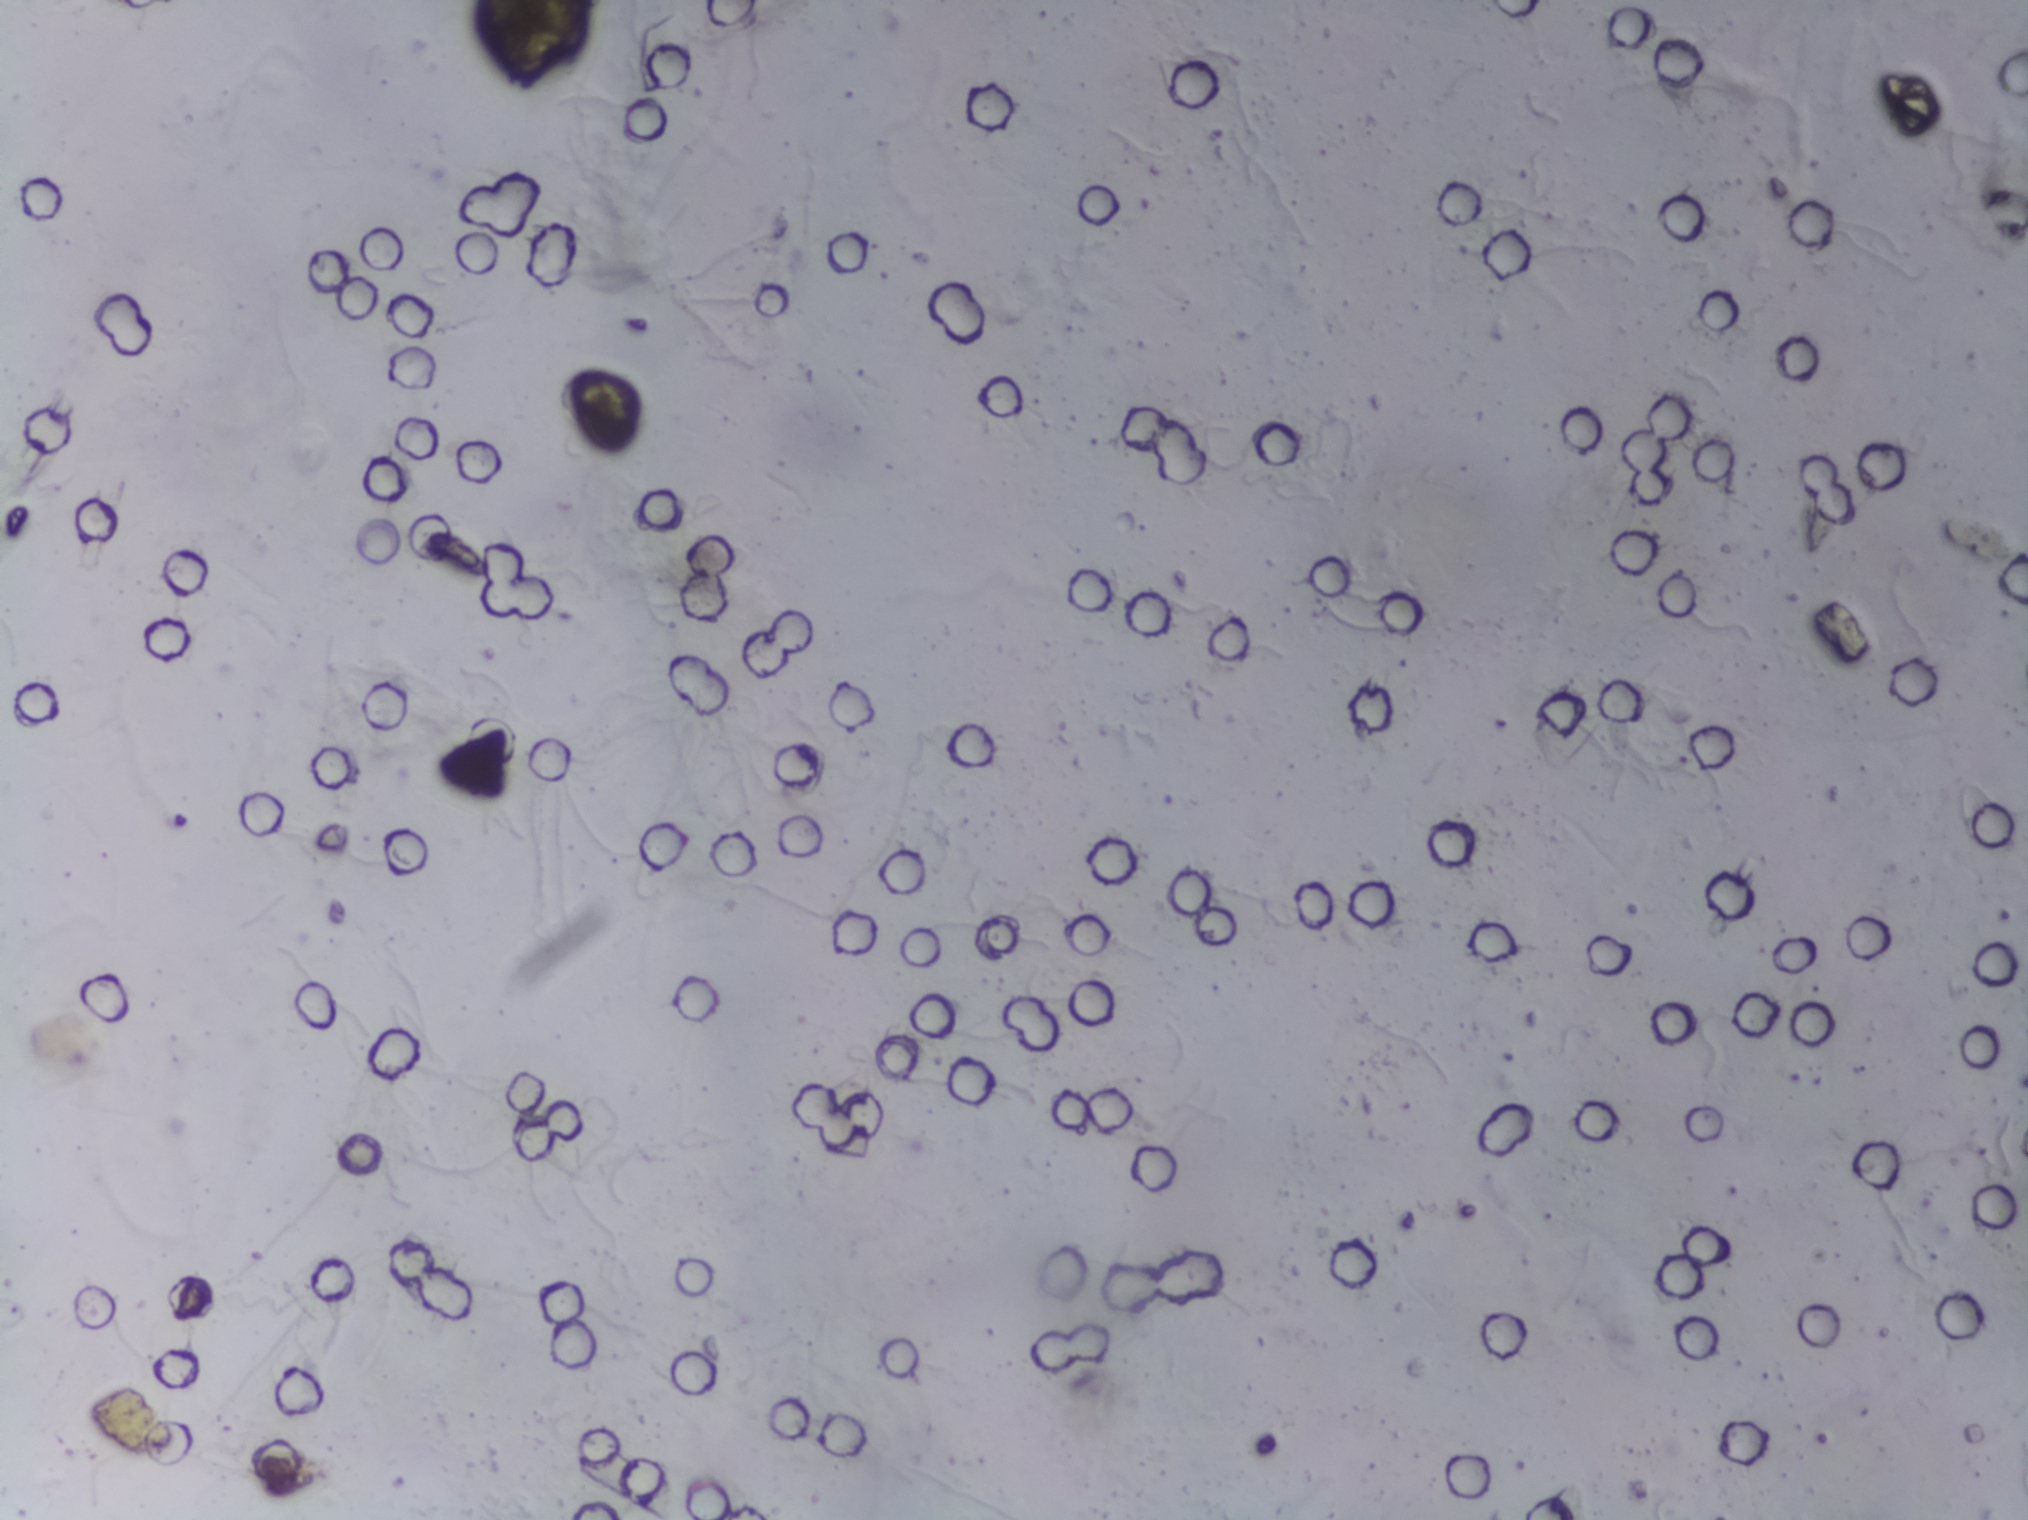
Photomicrograph of a urine filtration membrane, 4× objective.
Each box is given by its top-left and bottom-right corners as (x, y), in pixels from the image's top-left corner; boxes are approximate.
No area of this image was outlined as a Schistosoma egg.